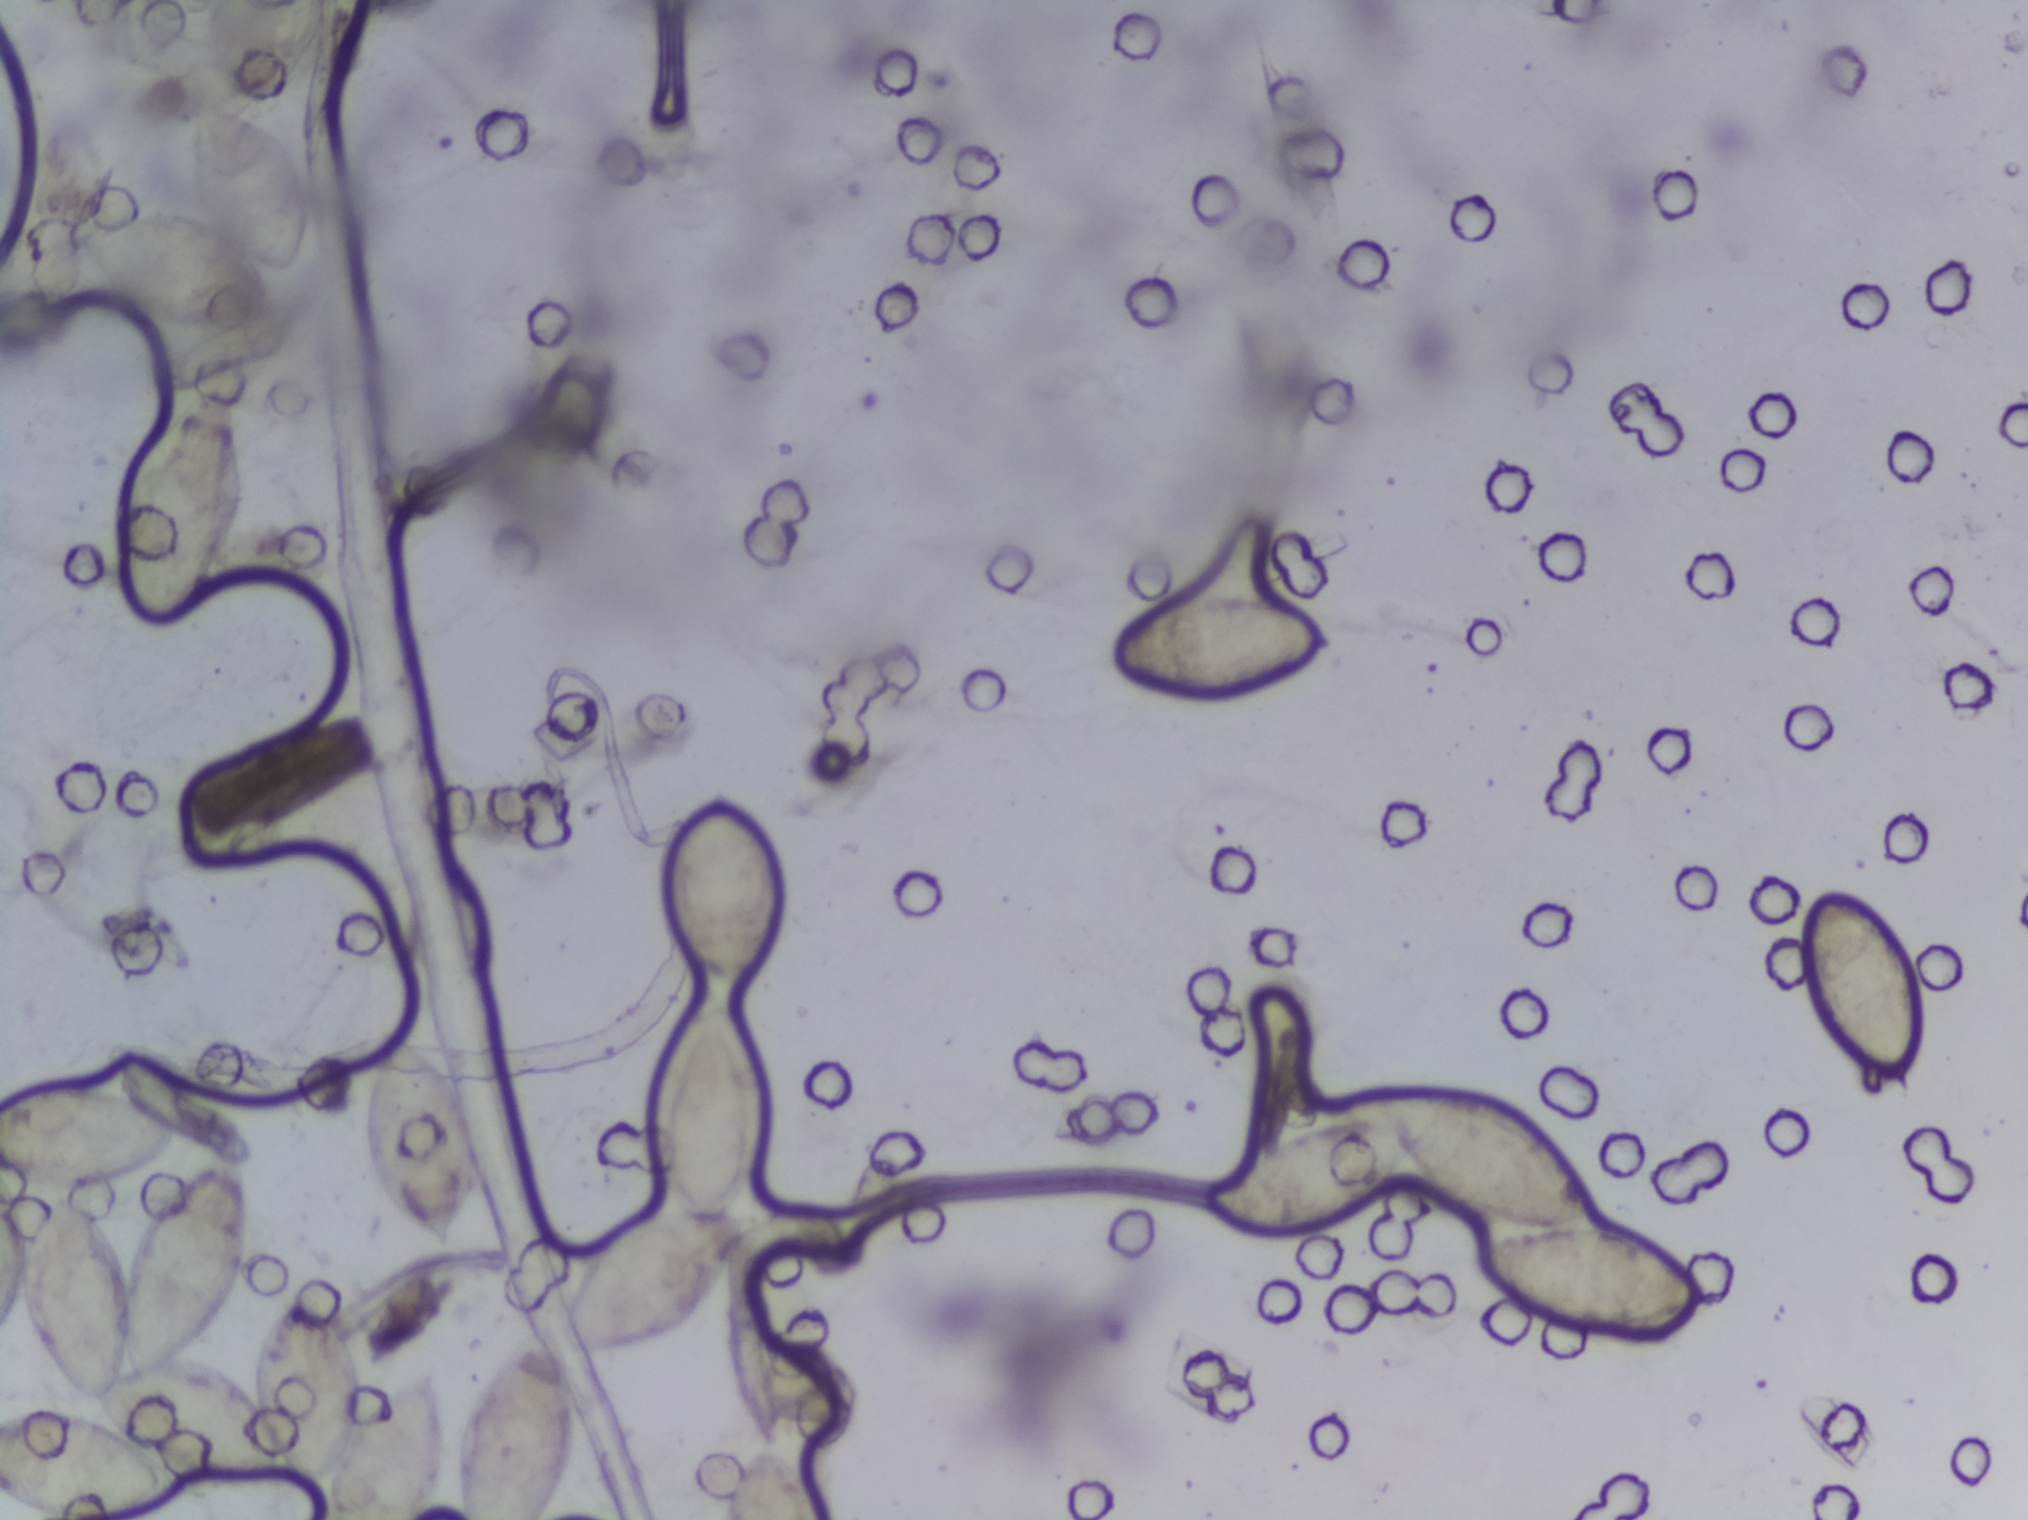
One field of view of a urine filter membrane, 4× objective, 2028 × 1520 pixels.
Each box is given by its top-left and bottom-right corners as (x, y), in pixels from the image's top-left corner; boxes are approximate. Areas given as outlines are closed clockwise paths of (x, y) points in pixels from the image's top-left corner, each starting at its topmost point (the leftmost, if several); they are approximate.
The expert annotation outlines Schistosoma eggs in ten areas, left to right: box top-left (0, 1076), bottom-right (175, 1186) (reaching the left edge of the frame); box top-left (115, 370), bottom-right (248, 639); box top-left (75, 89), bottom-right (313, 341); box top-left (206, 0), bottom-right (325, 99) (reaching the top edge of the frame); outline (715, 779), (739, 779), (771, 848), (787, 866), (787, 890), (763, 973), (729, 1016), (745, 1036), (747, 1072), (761, 1093), (761, 1161), (739, 1202), (765, 1209), (767, 1227), (685, 1330), (622, 1354), (568, 1359), (577, 1386), (579, 1457), (551, 1519), (451, 1519), (445, 1496), (430, 1519), (316, 1519), (316, 1499), (298, 1492), (287, 1468), (237, 1483), (198, 1482), (185, 1498), (127, 1519), (26, 1519), (0, 1499), (0, 1414), (74, 1402), (42, 1360), (10, 1284), (10, 1251), (22, 1223), (48, 1195), (69, 1189), (107, 1219), (121, 1245), (125, 1208), (130, 1226), (166, 1178), (214, 1144), (231, 1144), (251, 1172), (255, 1256), (222, 1322), (190, 1358), (245, 1392), (244, 1360), (262, 1326), (288, 1295), (301, 1289), (321, 1293), (322, 1283), (331, 1296), (322, 1292), (321, 1302), (337, 1300), (362, 1346), (370, 1395), (399, 1371), (435, 1360), (452, 1437), (457, 1408), (503, 1342), (526, 1325), (552, 1325), (565, 1267), (582, 1243), (619, 1220), (672, 1202), (656, 1166), (656, 1115), (668, 1036), (693, 993), (670, 970), (664, 953), (658, 873), (672, 839) (eggs clustered together; reaching the left and bottom edges of the frame); box top-left (360, 1028), bottom-right (483, 1256); box top-left (722, 1445), bottom-right (830, 1519) (reaching the bottom edge of the frame); box top-left (1108, 593), bottom-right (1337, 708); outline (1383, 1085), (1473, 1092), (1505, 1103), (1583, 1175), (1607, 1225), (1642, 1231), (1679, 1251), (1714, 1279), (1718, 1302), (1687, 1329), (1659, 1340), (1627, 1340), (1529, 1318), (1487, 1292), (1476, 1271), (1476, 1248), (1485, 1239), (1526, 1230), (1451, 1196), (1405, 1162), (1357, 1220), (1336, 1229), (1267, 1238), (1227, 1230), (1208, 1218), (1204, 1185), (1231, 1152), (1267, 1145), (1338, 1115), (1377, 1115), (1374, 1090) (eggs clustered together); box top-left (1791, 885), bottom-right (1926, 1100). An outlined area can hold more than one egg. Any one outlined egg may, rarely, be S. mansoni rather than S. haematobium.